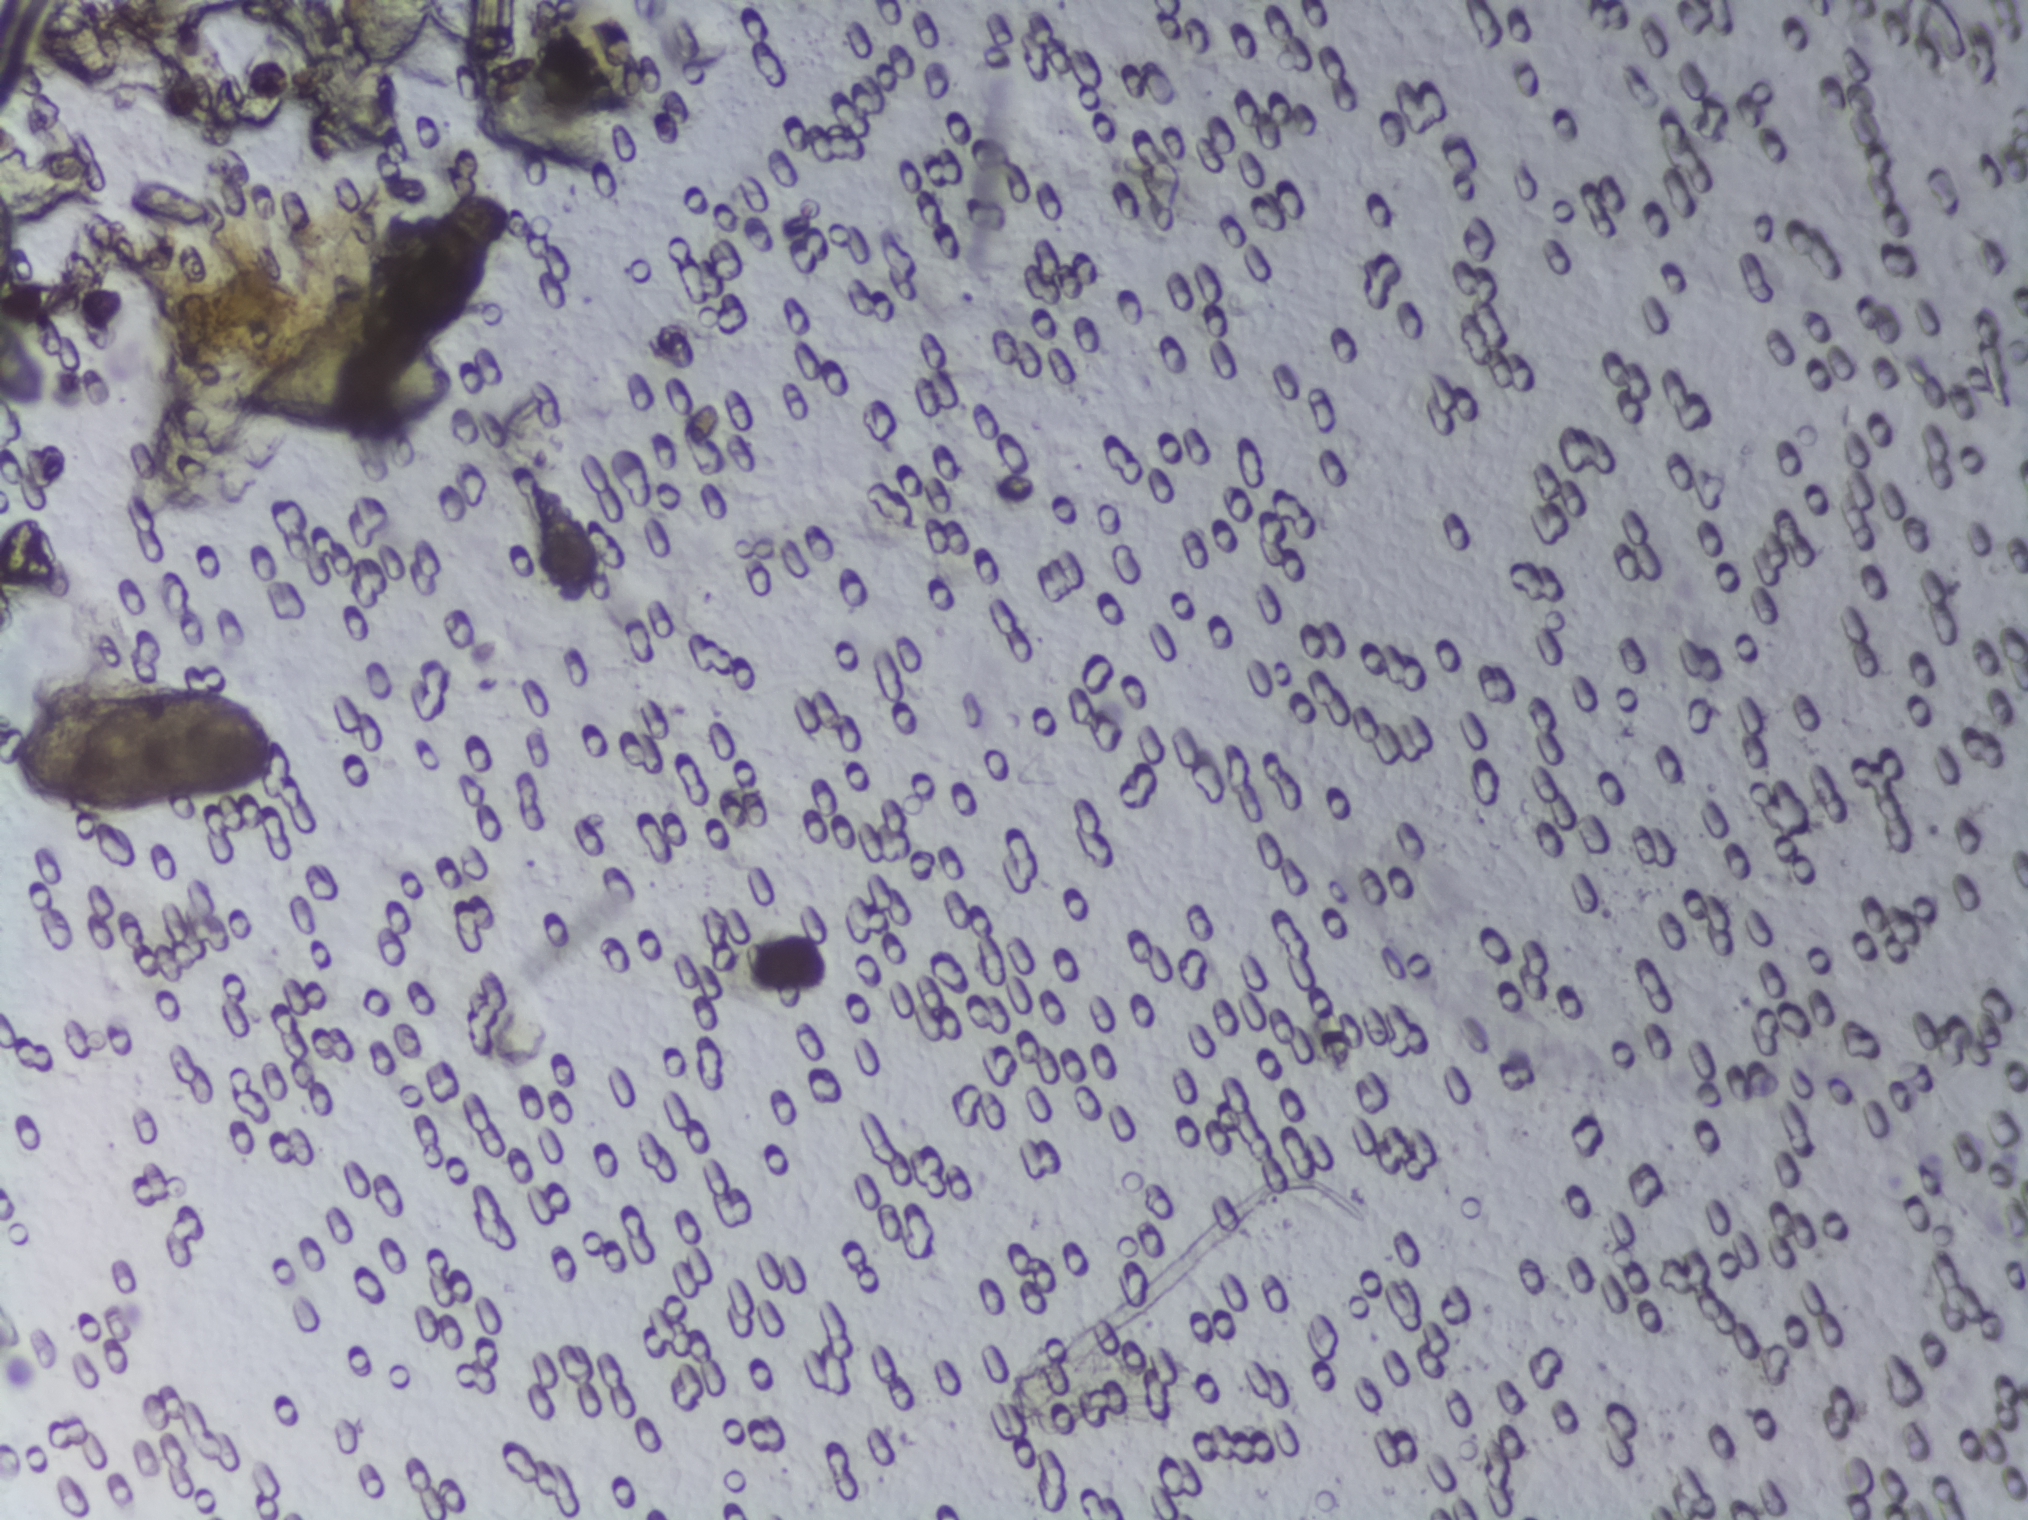
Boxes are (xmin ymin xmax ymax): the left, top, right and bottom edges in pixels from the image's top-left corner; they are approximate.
Five areas of this image are outlined as Schistosoma eggs, from left to right: (xmin=0 ymin=310 xmax=53 ymax=406) (reaching the left edge of the frame); (xmin=36 ymin=0 xmax=116 ymax=83) (reaching the top edge of the frame); (xmin=14 ymin=677 xmax=286 ymax=811); (xmin=237 ymin=330 xmax=461 ymax=433); (xmin=335 ymin=0 xmax=439 ymax=70) (reaching the top edge of the frame). The marked pixels themselves, not the boxes around them, cover about 2.0% of the image. Eggs that touch can end up inside the same outlined area.
Photomicrograph of a urine filtration membrane, 4× objective. The image covers about 1.5 × 1.1 mm of the membrane.